Urine filtration membrane under a 4× objective, photographed by an automated digital microscope.
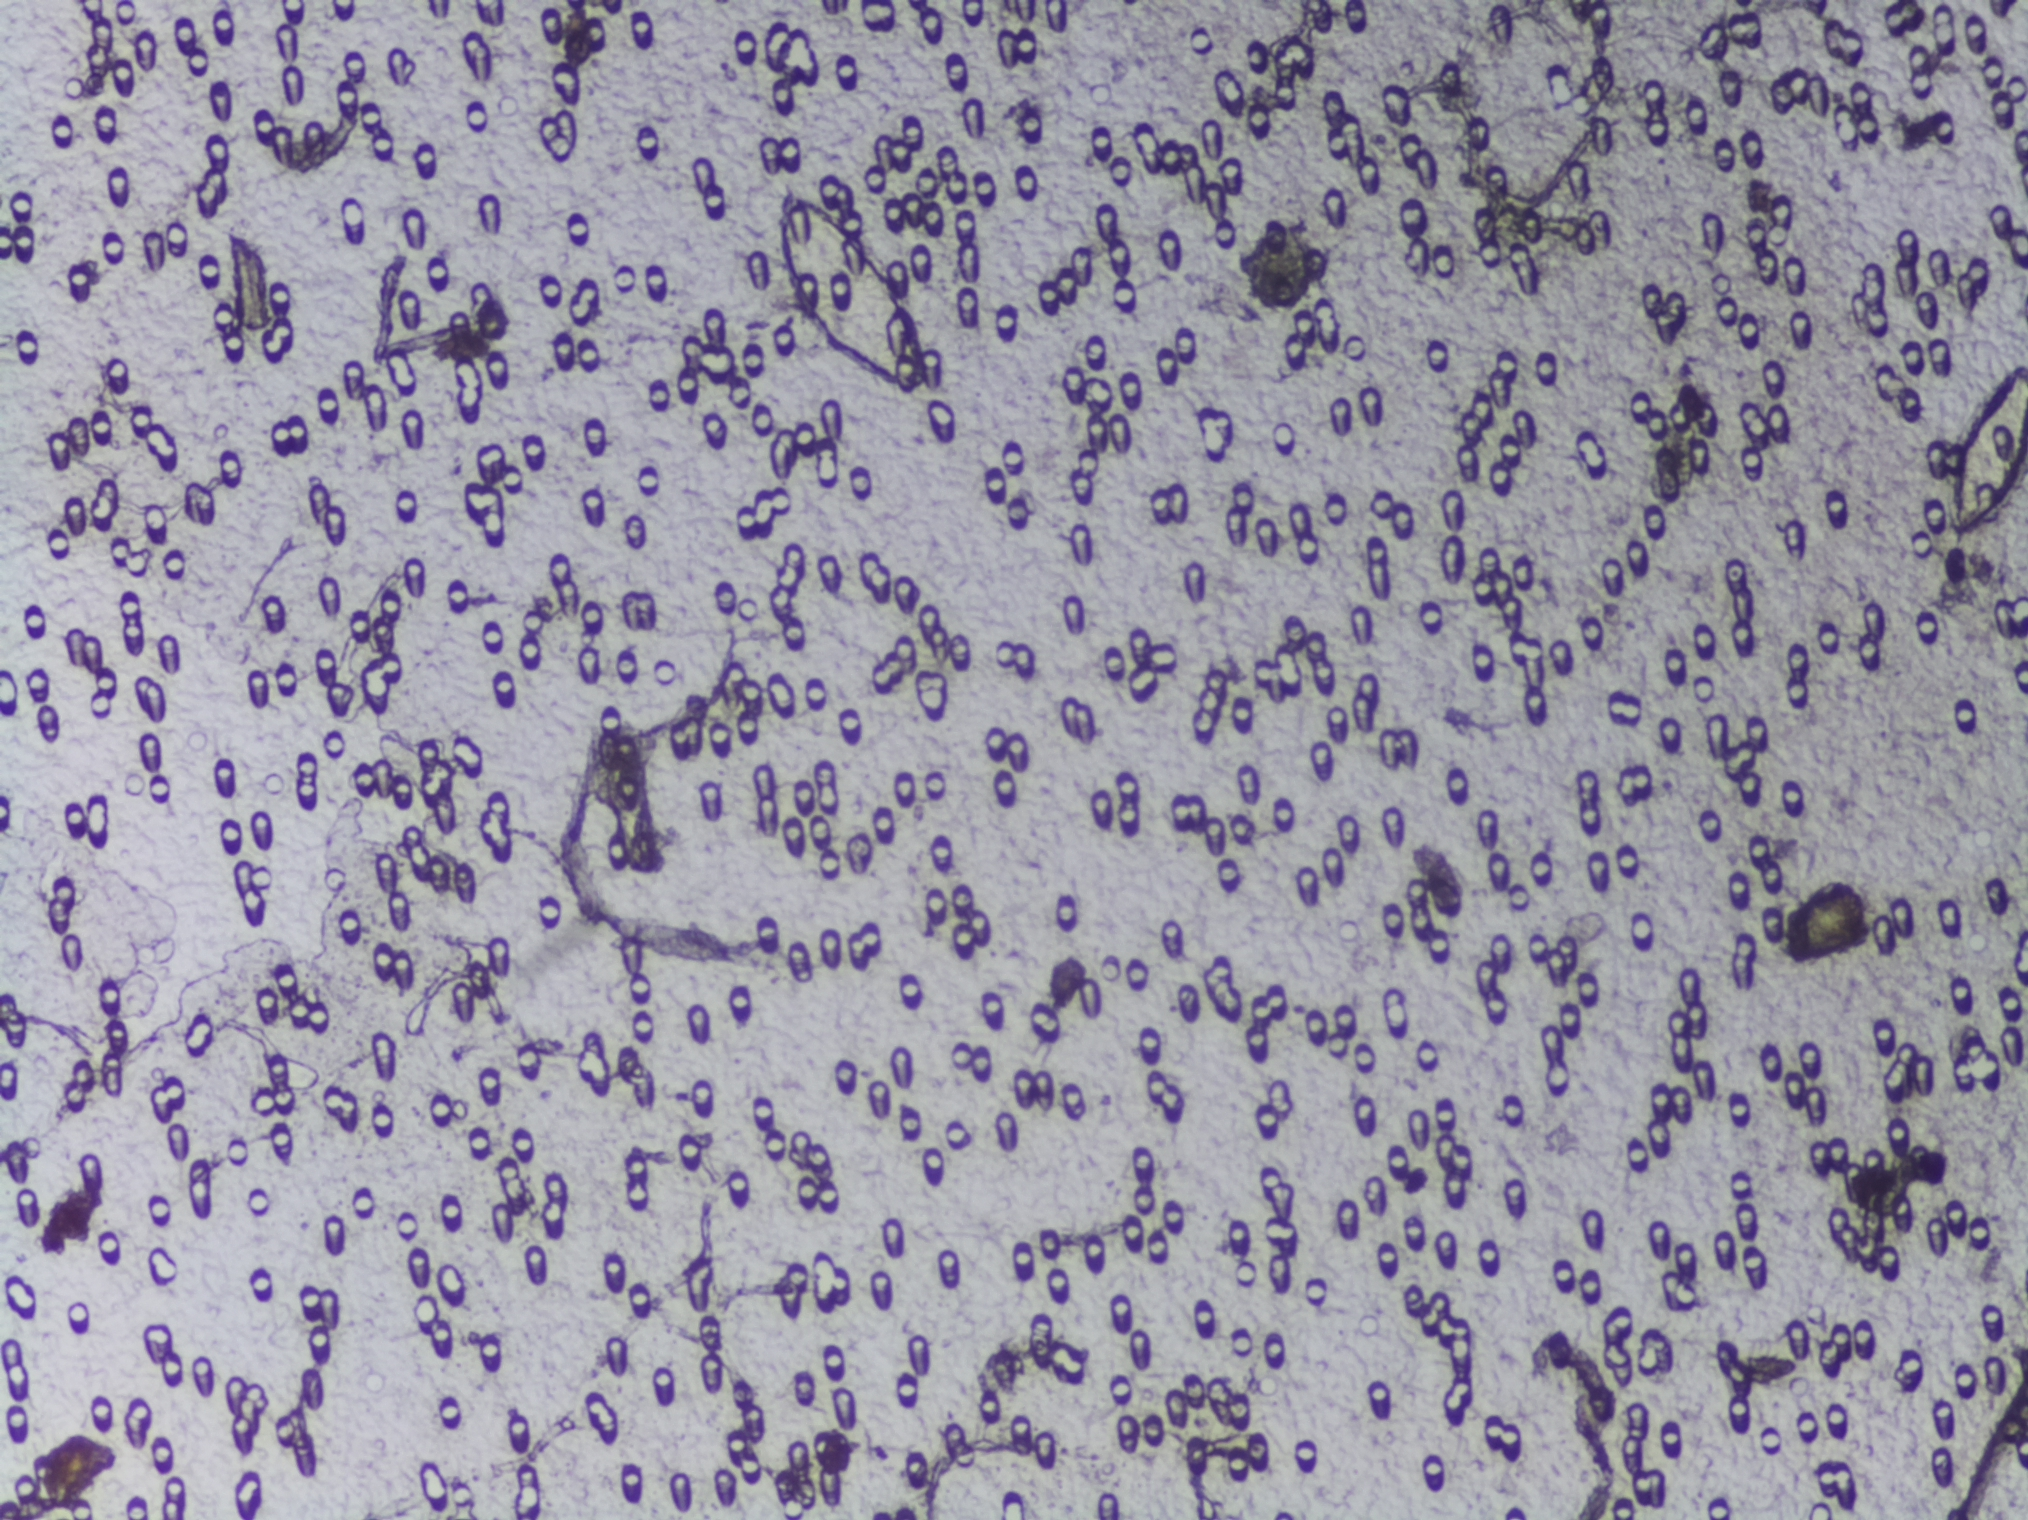
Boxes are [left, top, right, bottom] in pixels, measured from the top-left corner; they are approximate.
Two areas of this image are outlined as Schistosoma eggs, from left to right: [775, 184, 936, 399] and [1946, 356, 2027, 544] (reaching the right edge of the frame). Eggs that touch can end up inside the same outlined area.